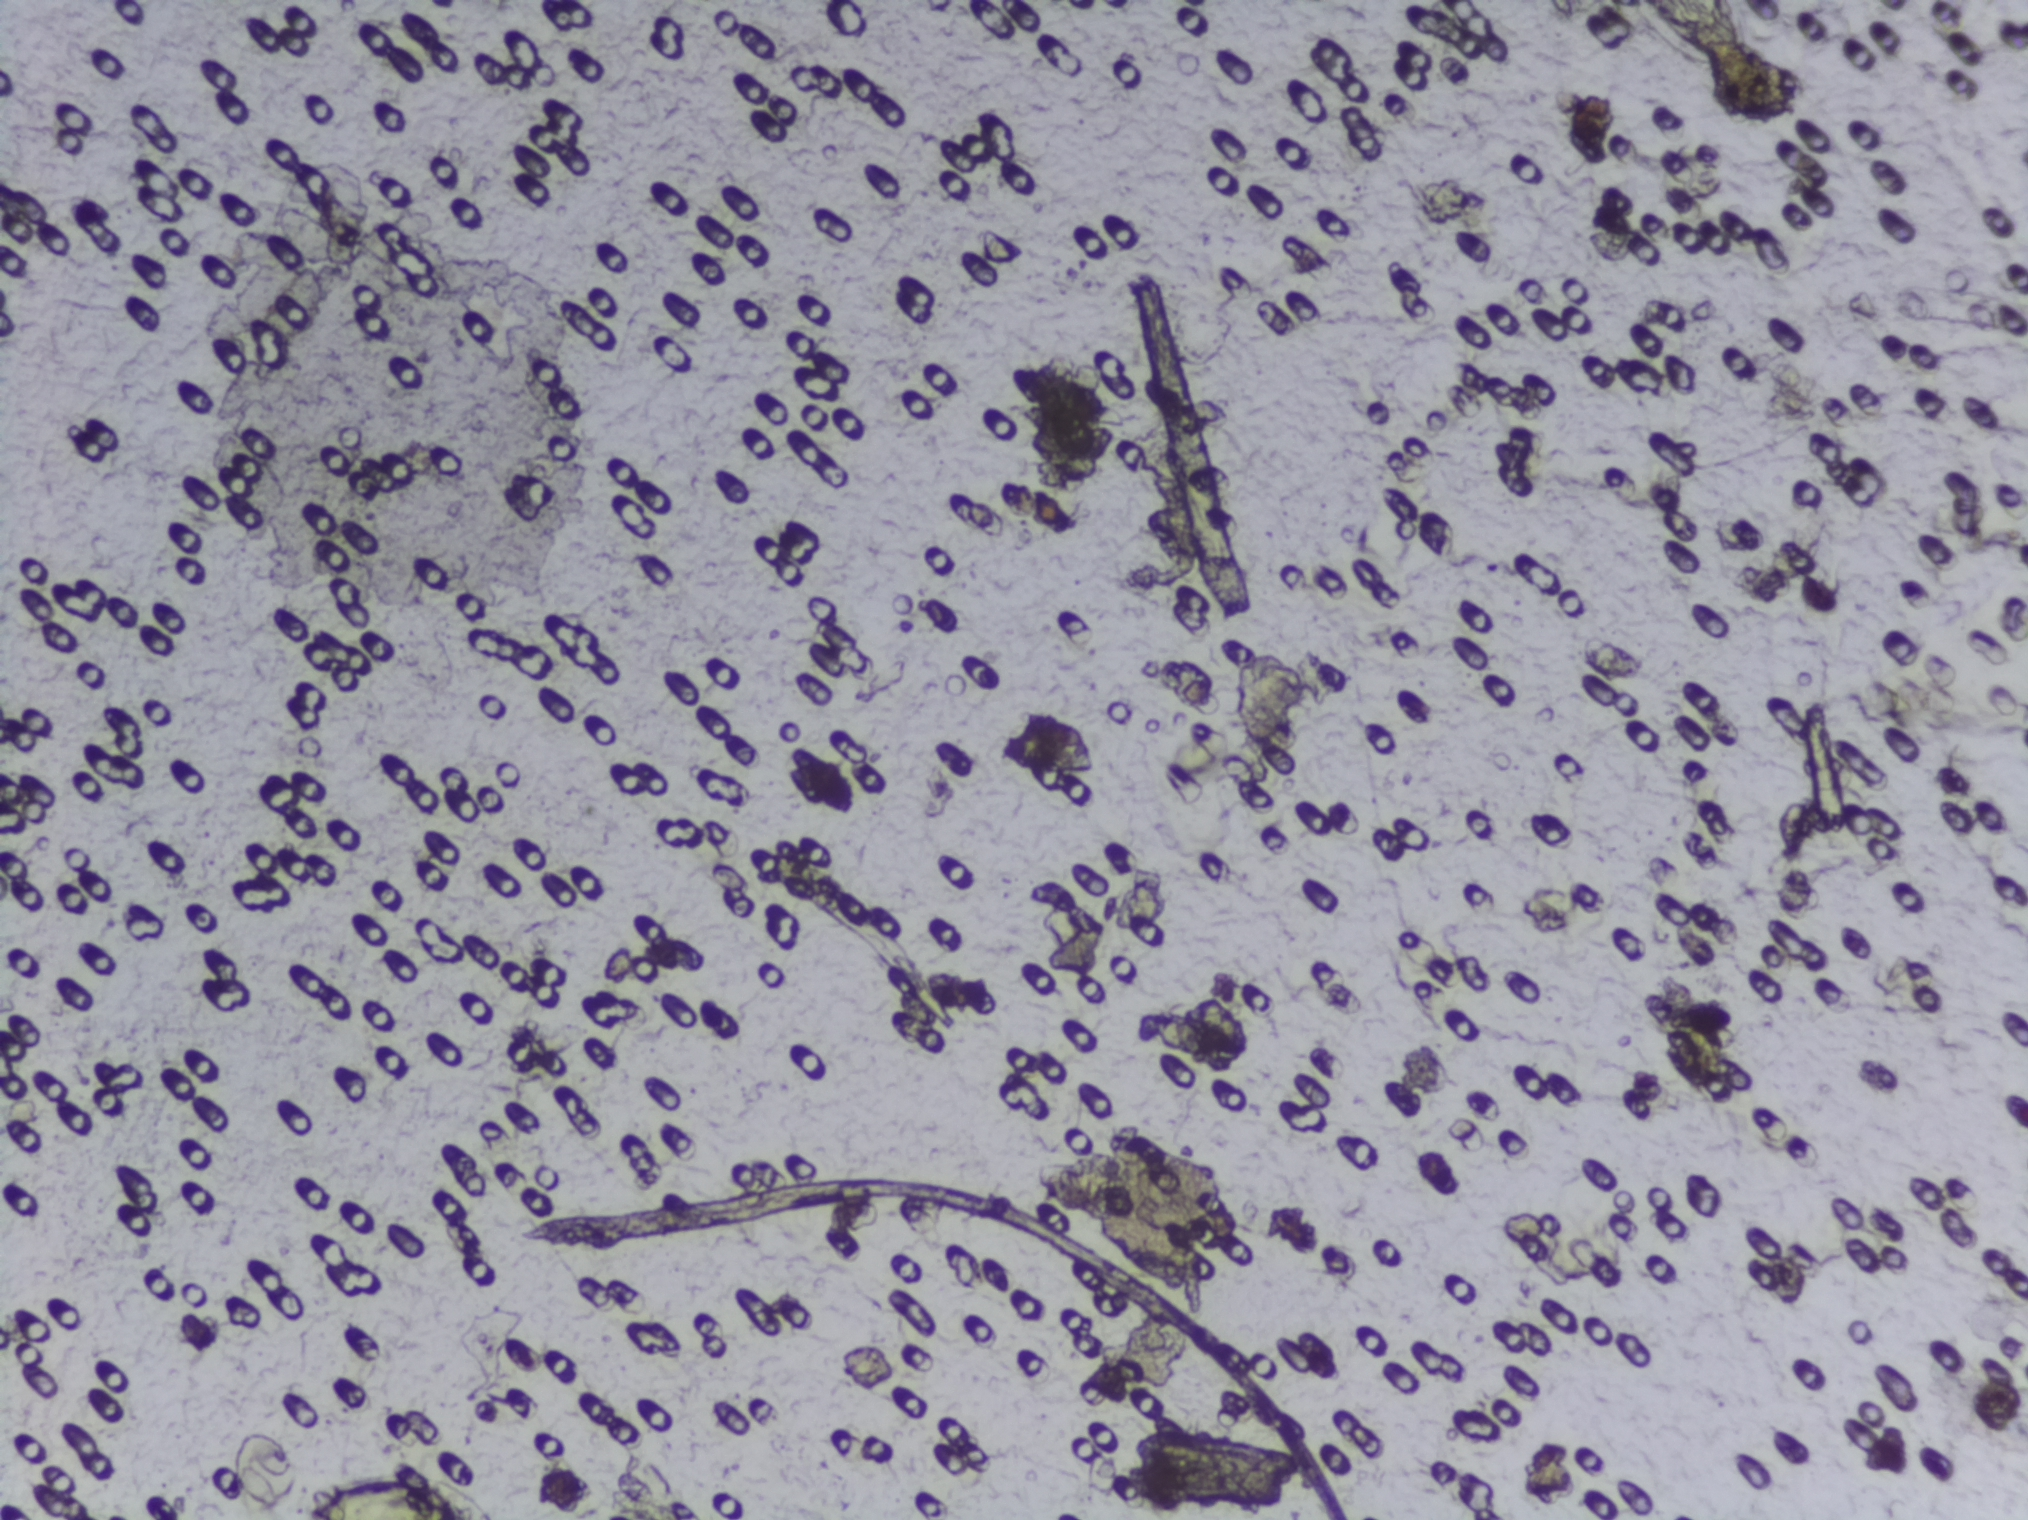
Urine filtration membrane under a 4× objective, photographed by an automated digital microscope.
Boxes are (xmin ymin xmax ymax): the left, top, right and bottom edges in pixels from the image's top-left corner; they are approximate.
Schistosoma egg areas, outlined: (xmin=284 ymin=1419 xmax=507 ymax=1519) (reaching the bottom edge of the frame). Marked pixels, not the box around them: about 0.6% of the image. A single outlined area may contain several eggs. Any one outlined egg may, rarely, be S. mansoni rather than S. haematobium.